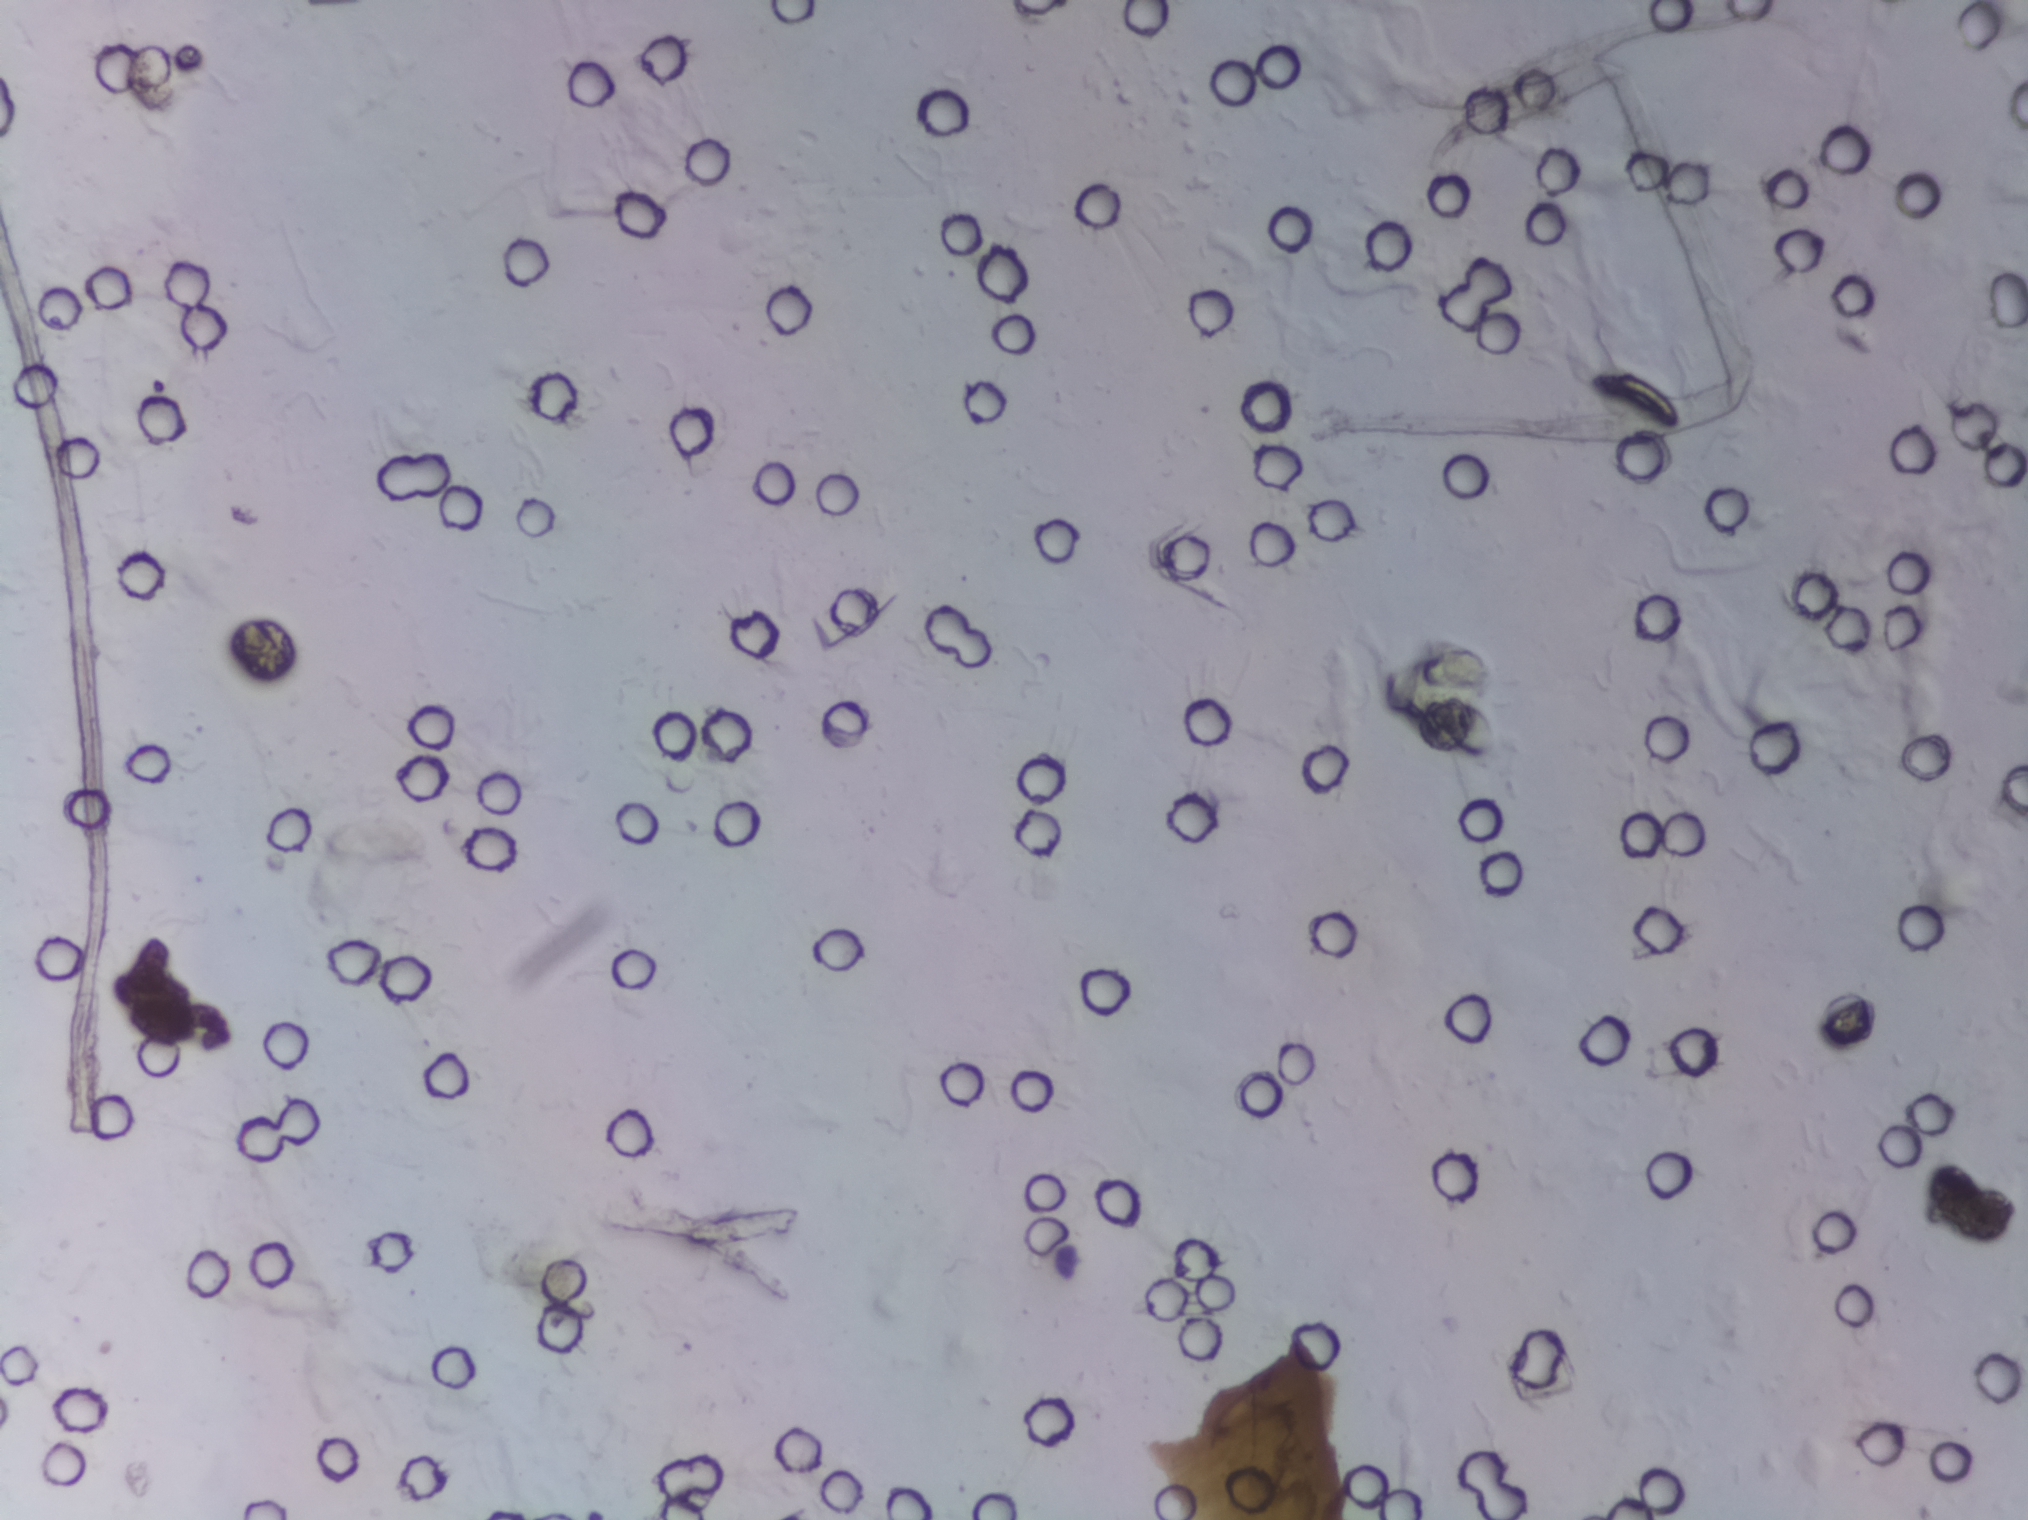
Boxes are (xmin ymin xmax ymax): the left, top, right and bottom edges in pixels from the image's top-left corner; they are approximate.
The expert annotation outlines no Schistosoma egg in this image.
One field of view of a urine filter membrane, 4× objective, 2028 × 1520 pixels.